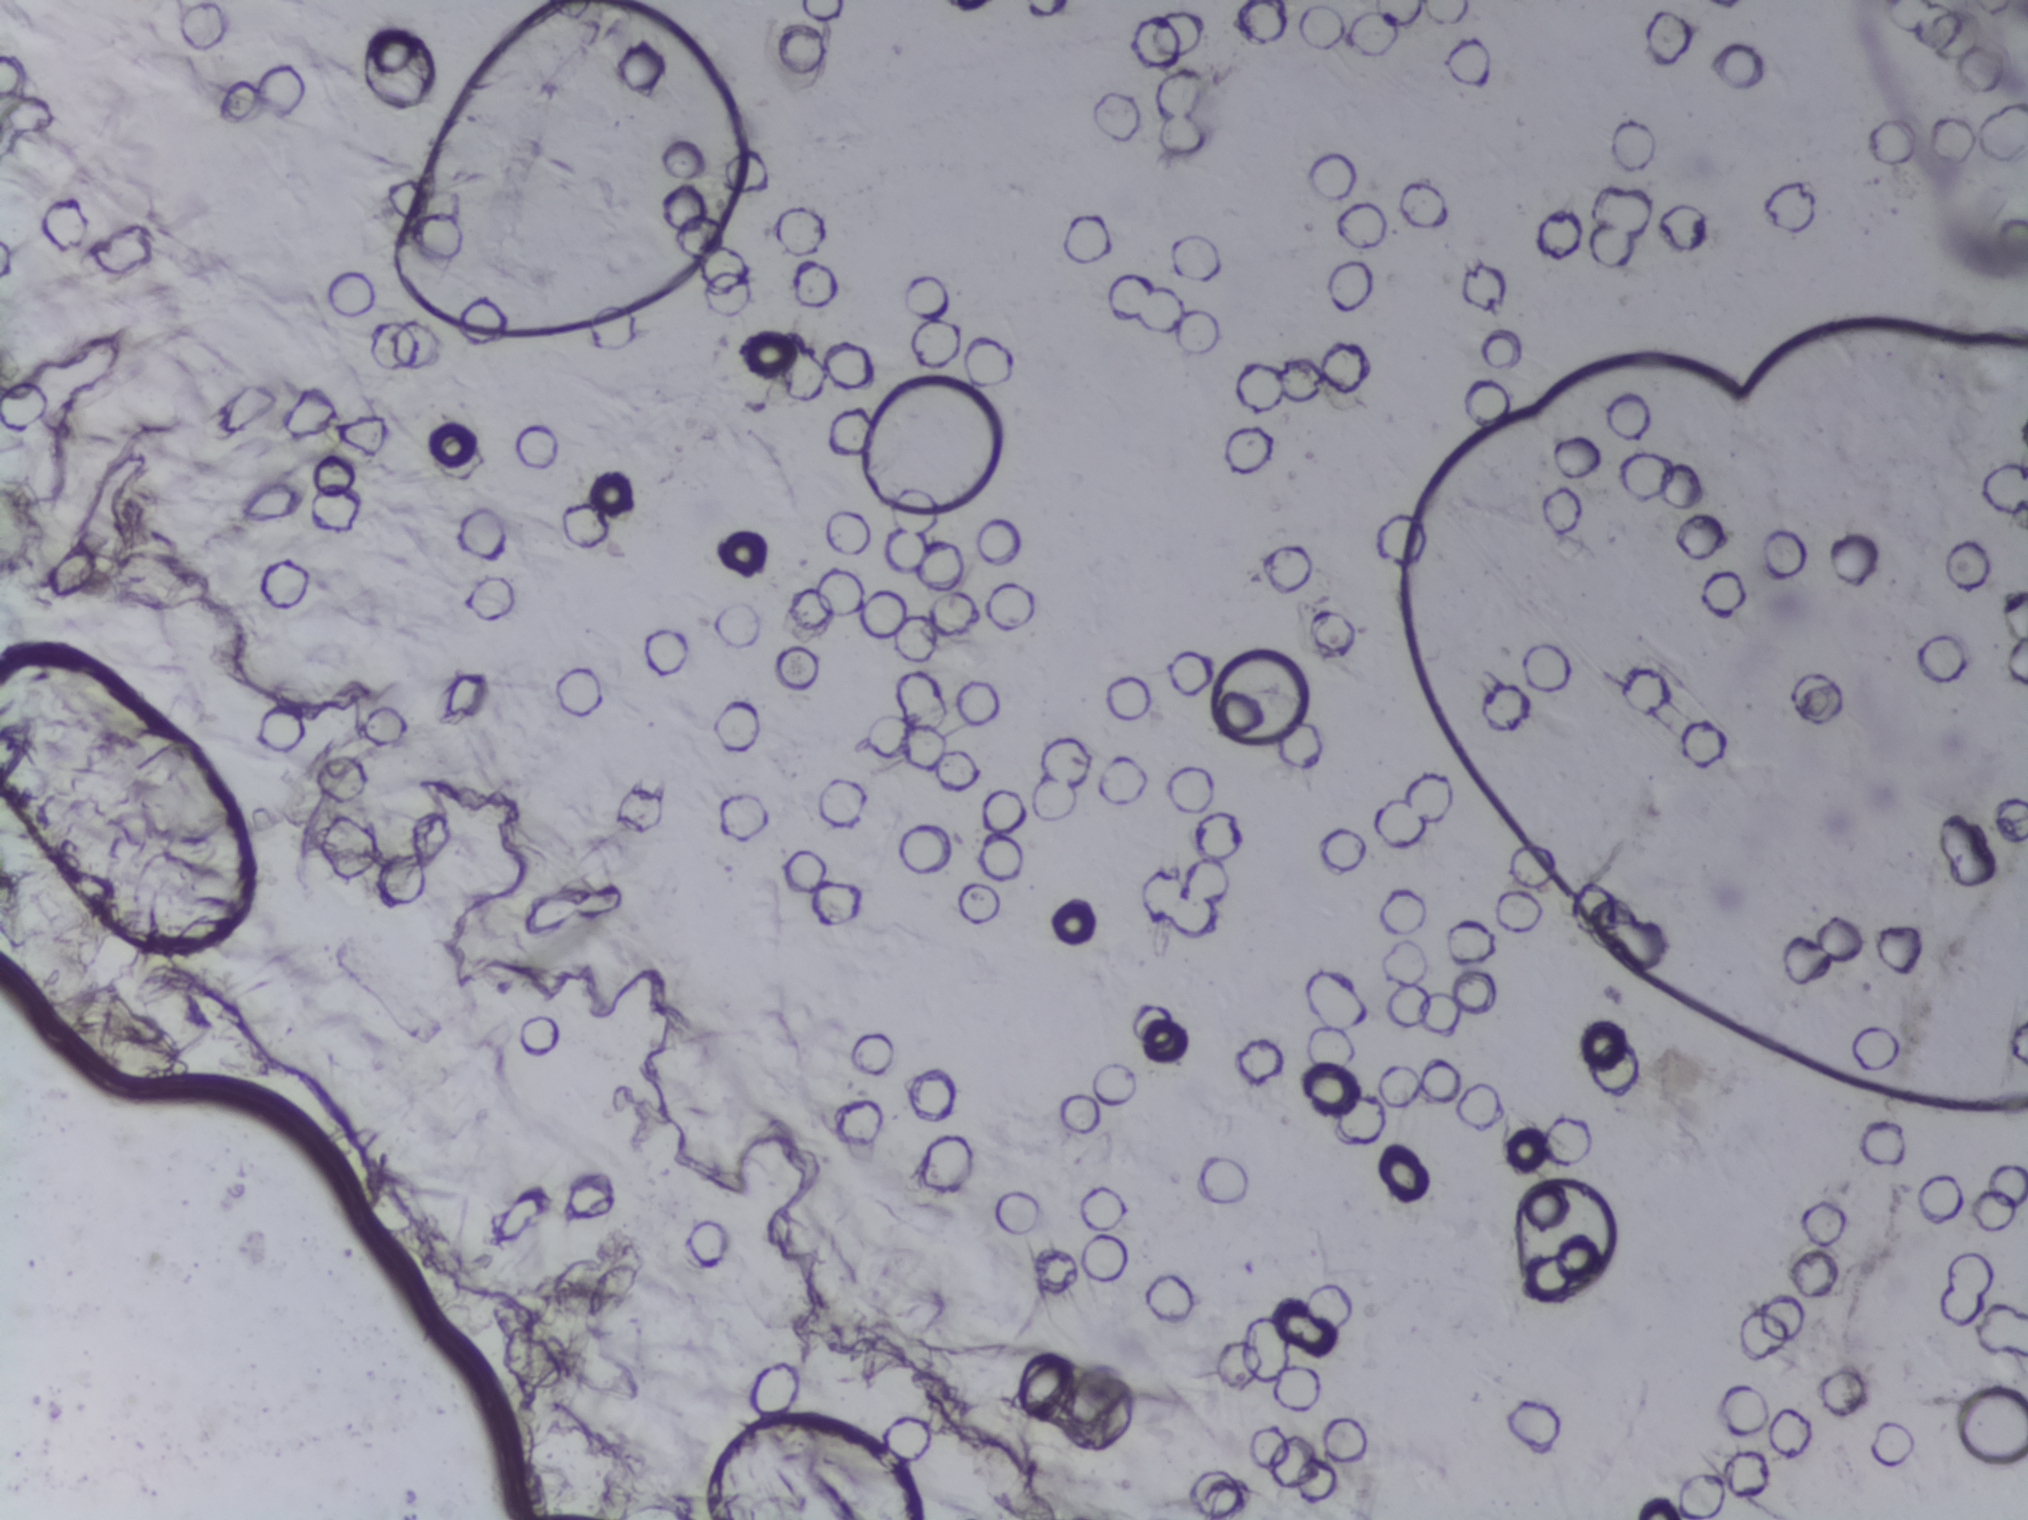
Photomicrograph of a urine filtration membrane, 4× objective.
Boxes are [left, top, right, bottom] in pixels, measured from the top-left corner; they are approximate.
No Schistosoma egg is outlined in this image's expert annotation.